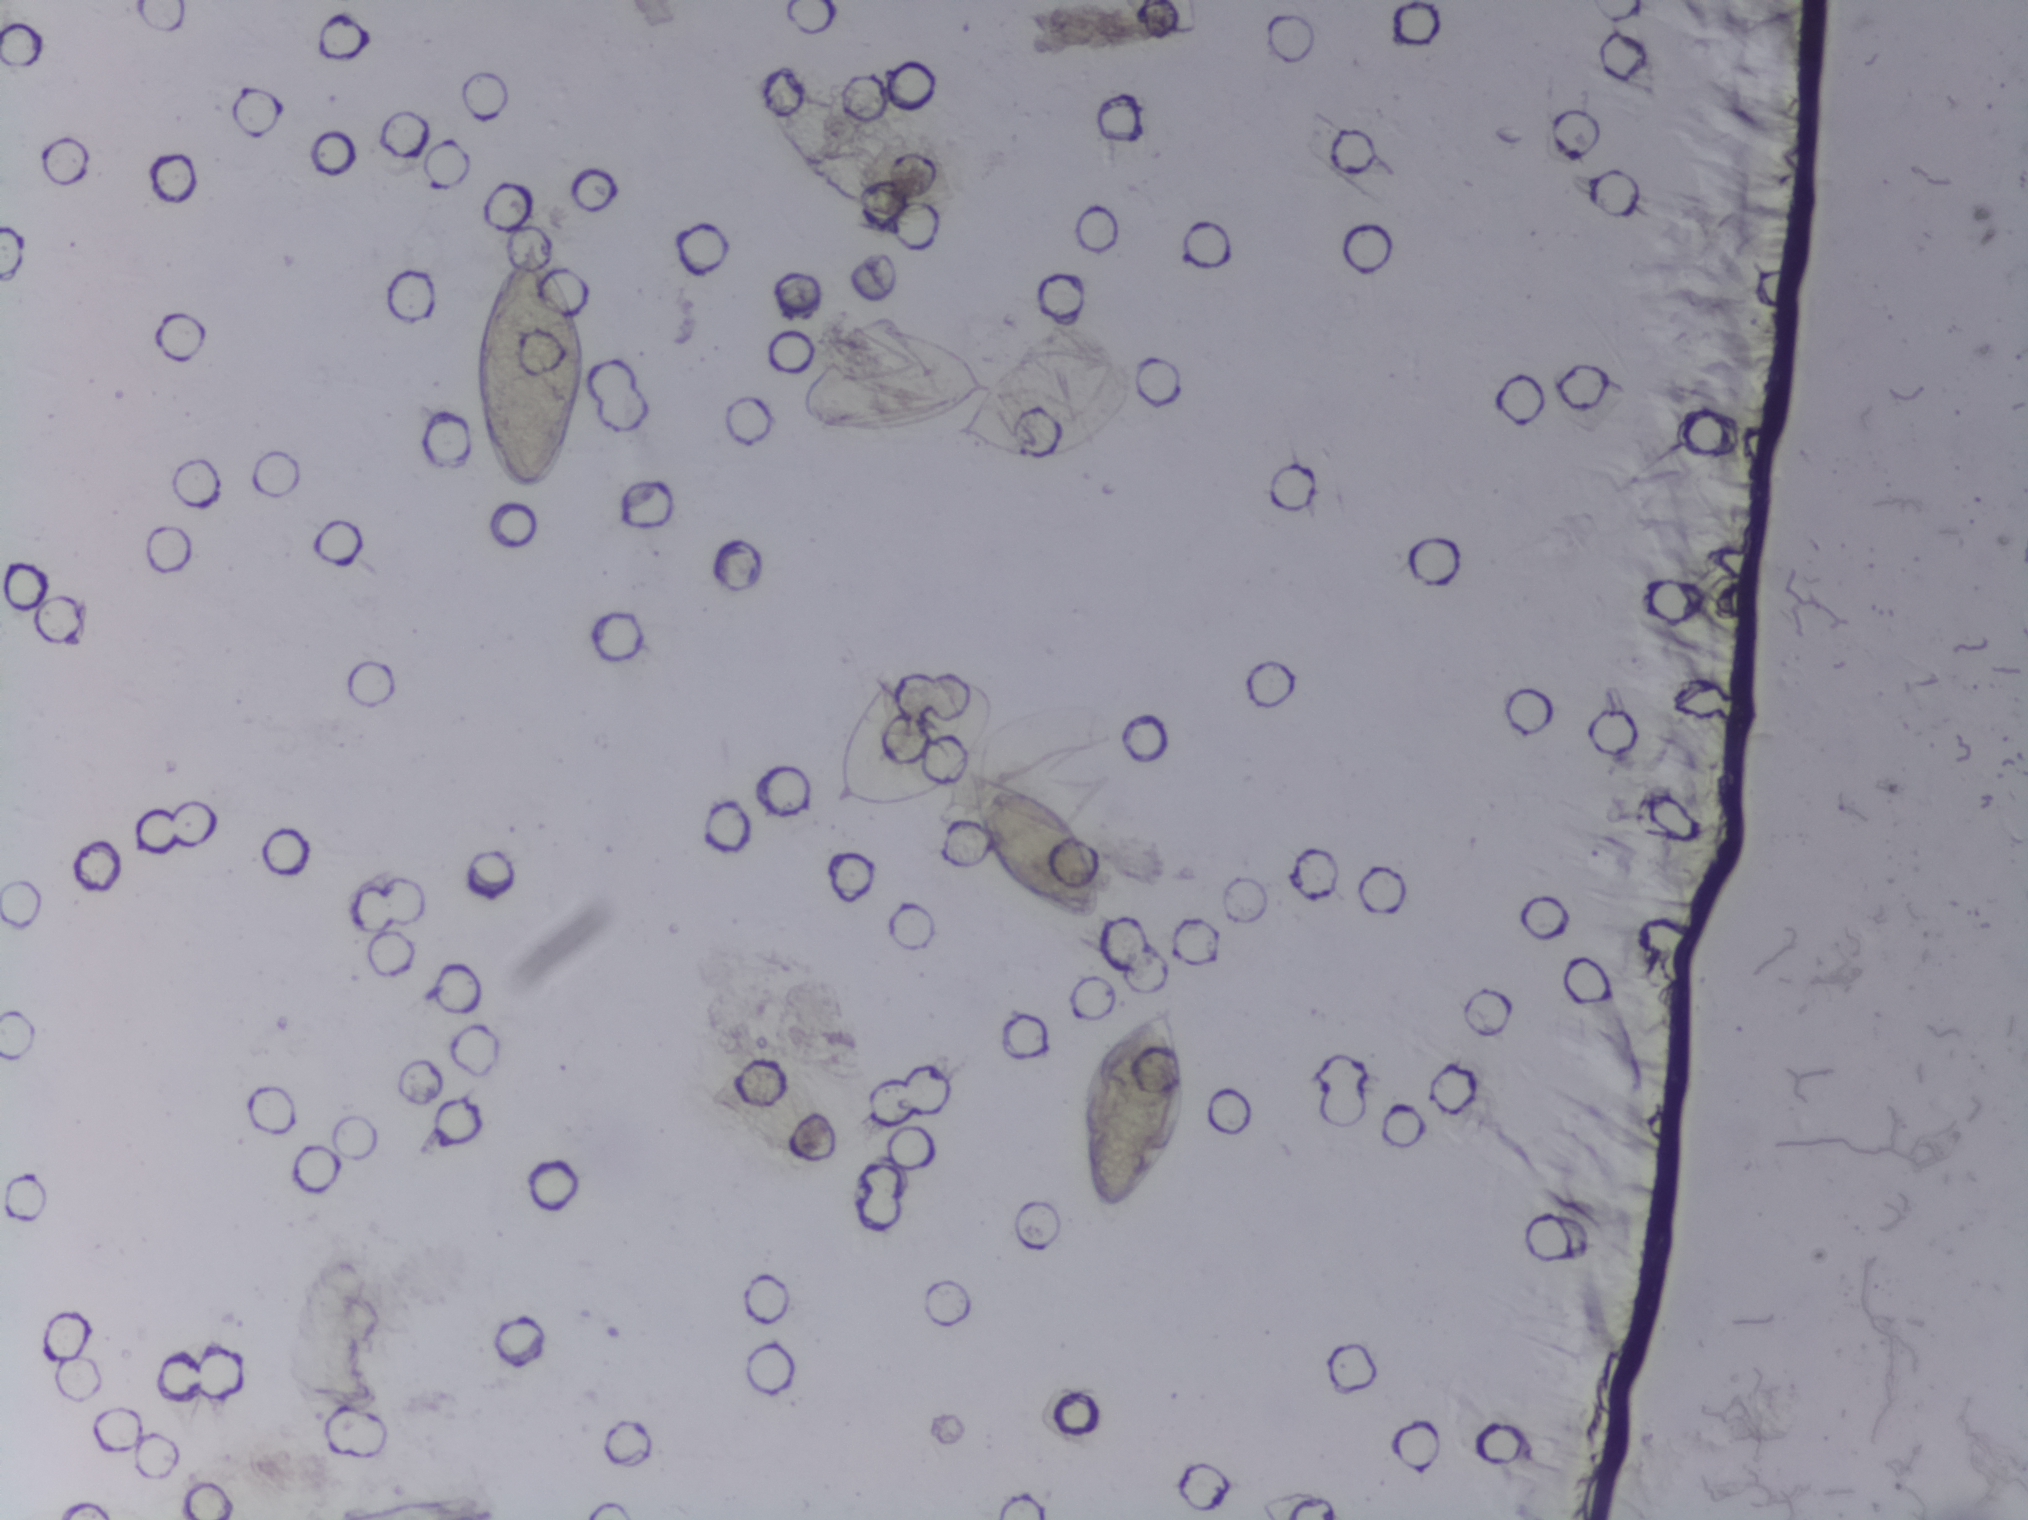
Photograph from an automated digital microscope: urine filter membrane, 4× objective. The field of view is about 1.5 mm × 1.1 mm.
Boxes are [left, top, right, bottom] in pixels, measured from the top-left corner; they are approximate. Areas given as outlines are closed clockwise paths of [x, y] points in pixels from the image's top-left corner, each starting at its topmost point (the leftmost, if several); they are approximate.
Areas outlined as Schistosoma eggs, left to right:
1. box [461, 234, 587, 494]
2. box [798, 322, 1140, 466]
3. outline [939, 671], [964, 671], [996, 690], [1004, 730], [981, 760], [988, 770], [1030, 784], [1083, 825], [1111, 890], [1102, 919], [1056, 922], [1000, 892], [982, 872], [966, 835], [961, 780], [933, 797], [879, 810], [851, 810], [829, 794], [829, 751], [869, 681], [882, 674]
4. box [1069, 998, 1191, 1213]
A single outlined area may contain several eggs.